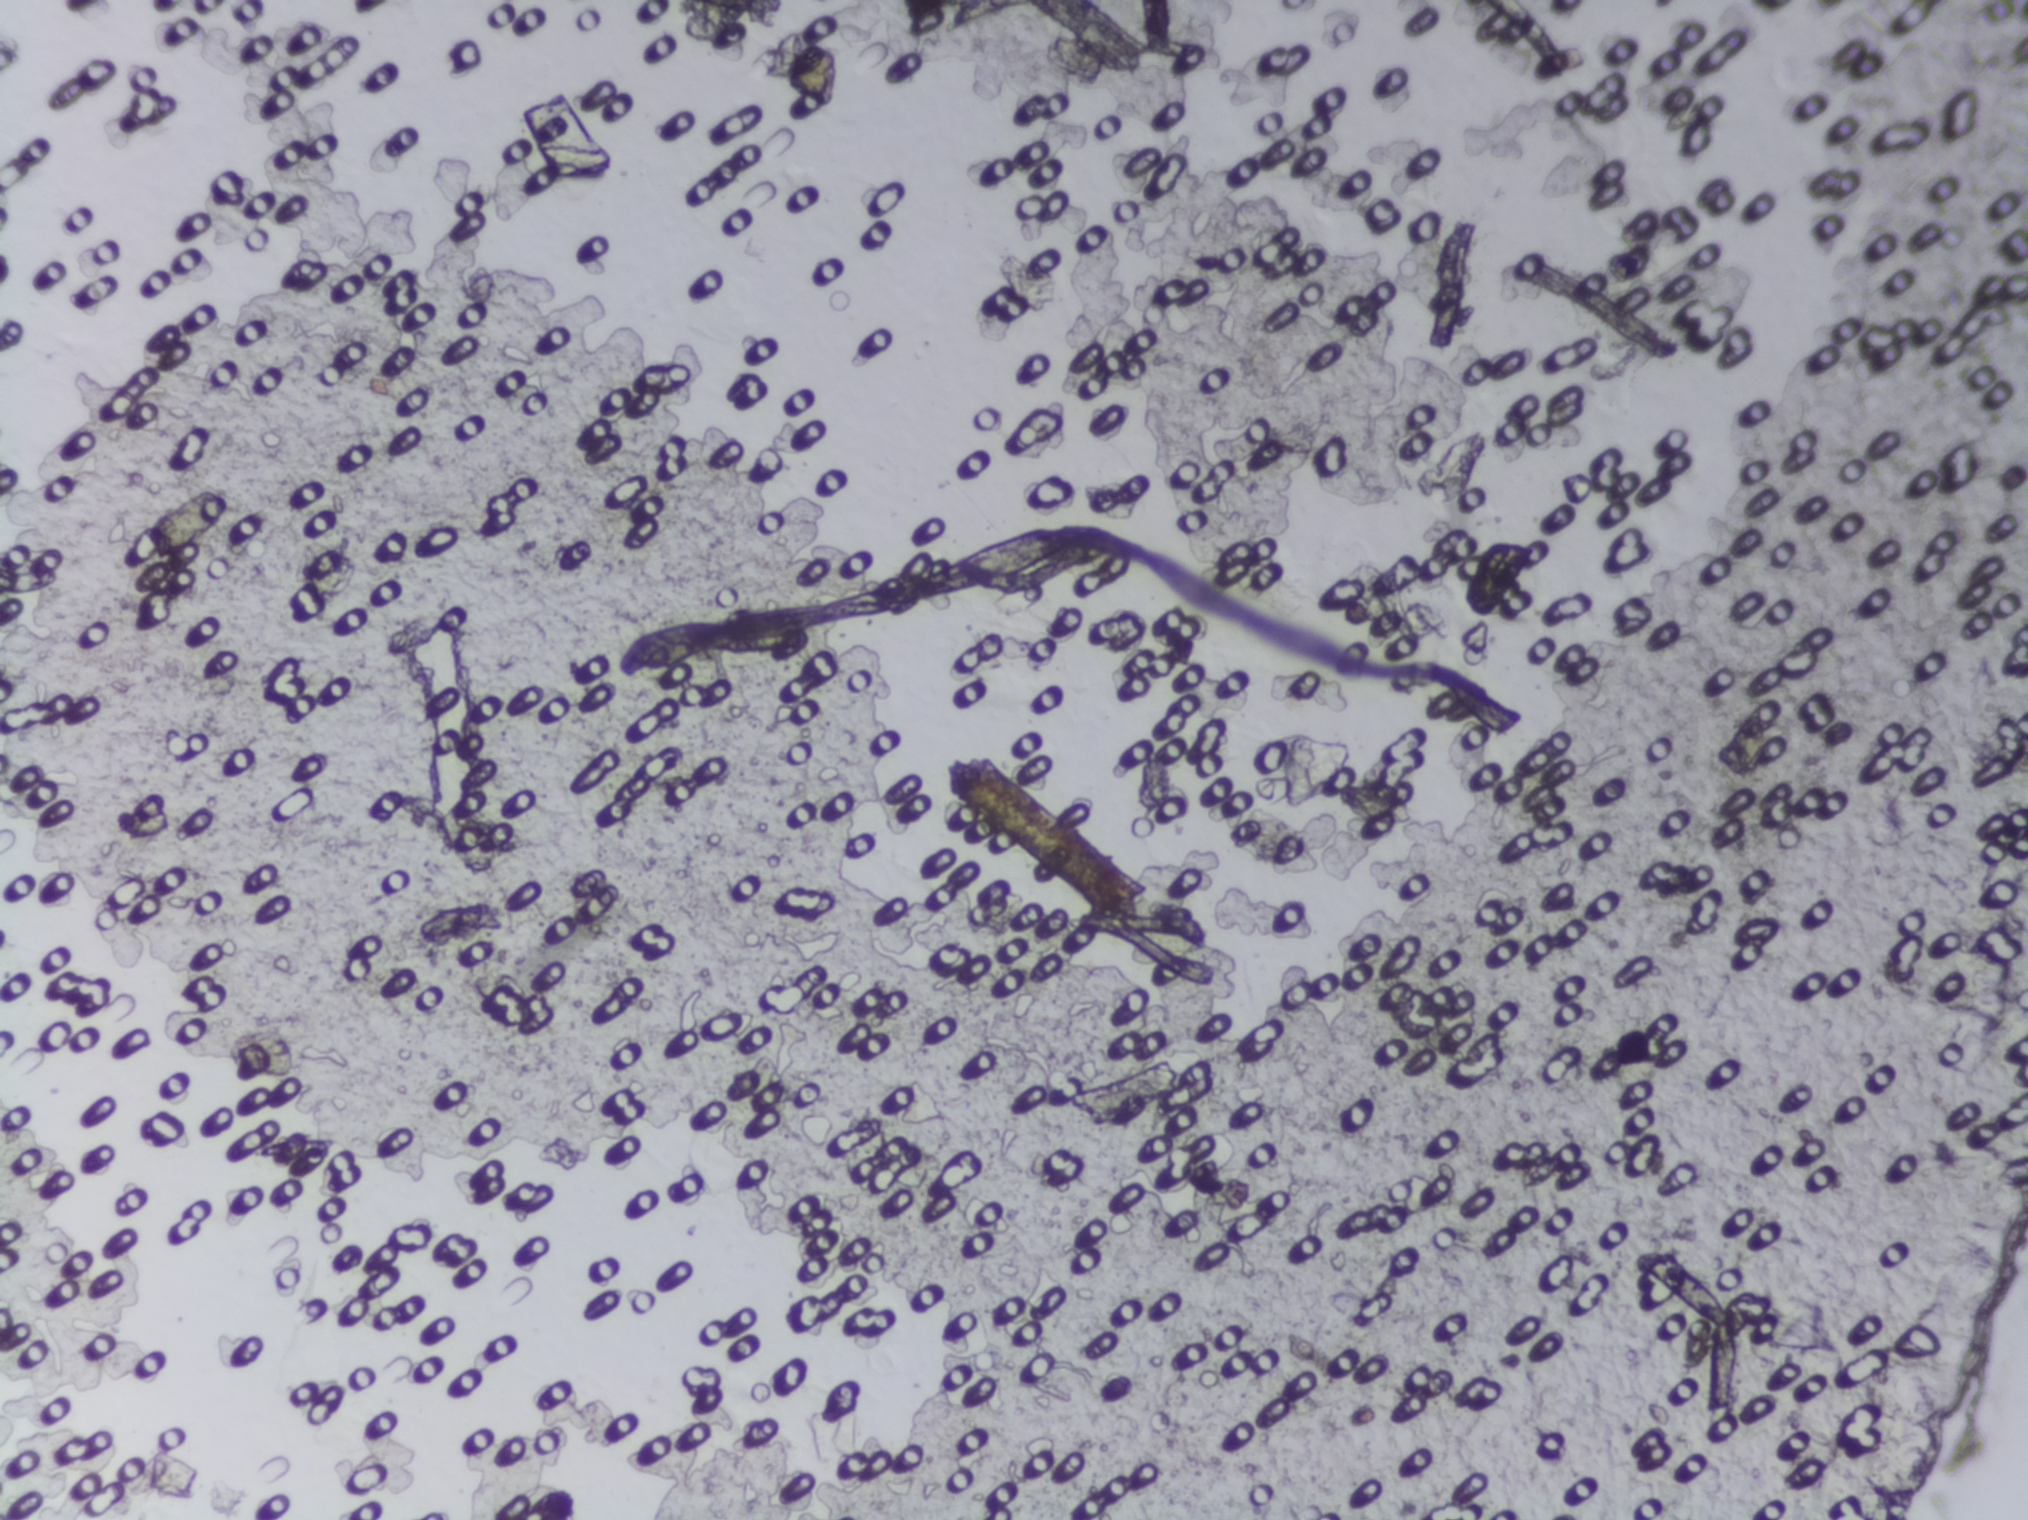
Photograph from an automated digital microscope: urine filter membrane, 4× objective.
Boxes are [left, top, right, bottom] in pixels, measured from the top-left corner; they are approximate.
No area of this image was outlined as a Schistosoma egg.